One field of view of a urine filter membrane, 4× objective, 2028 × 1520 pixels.
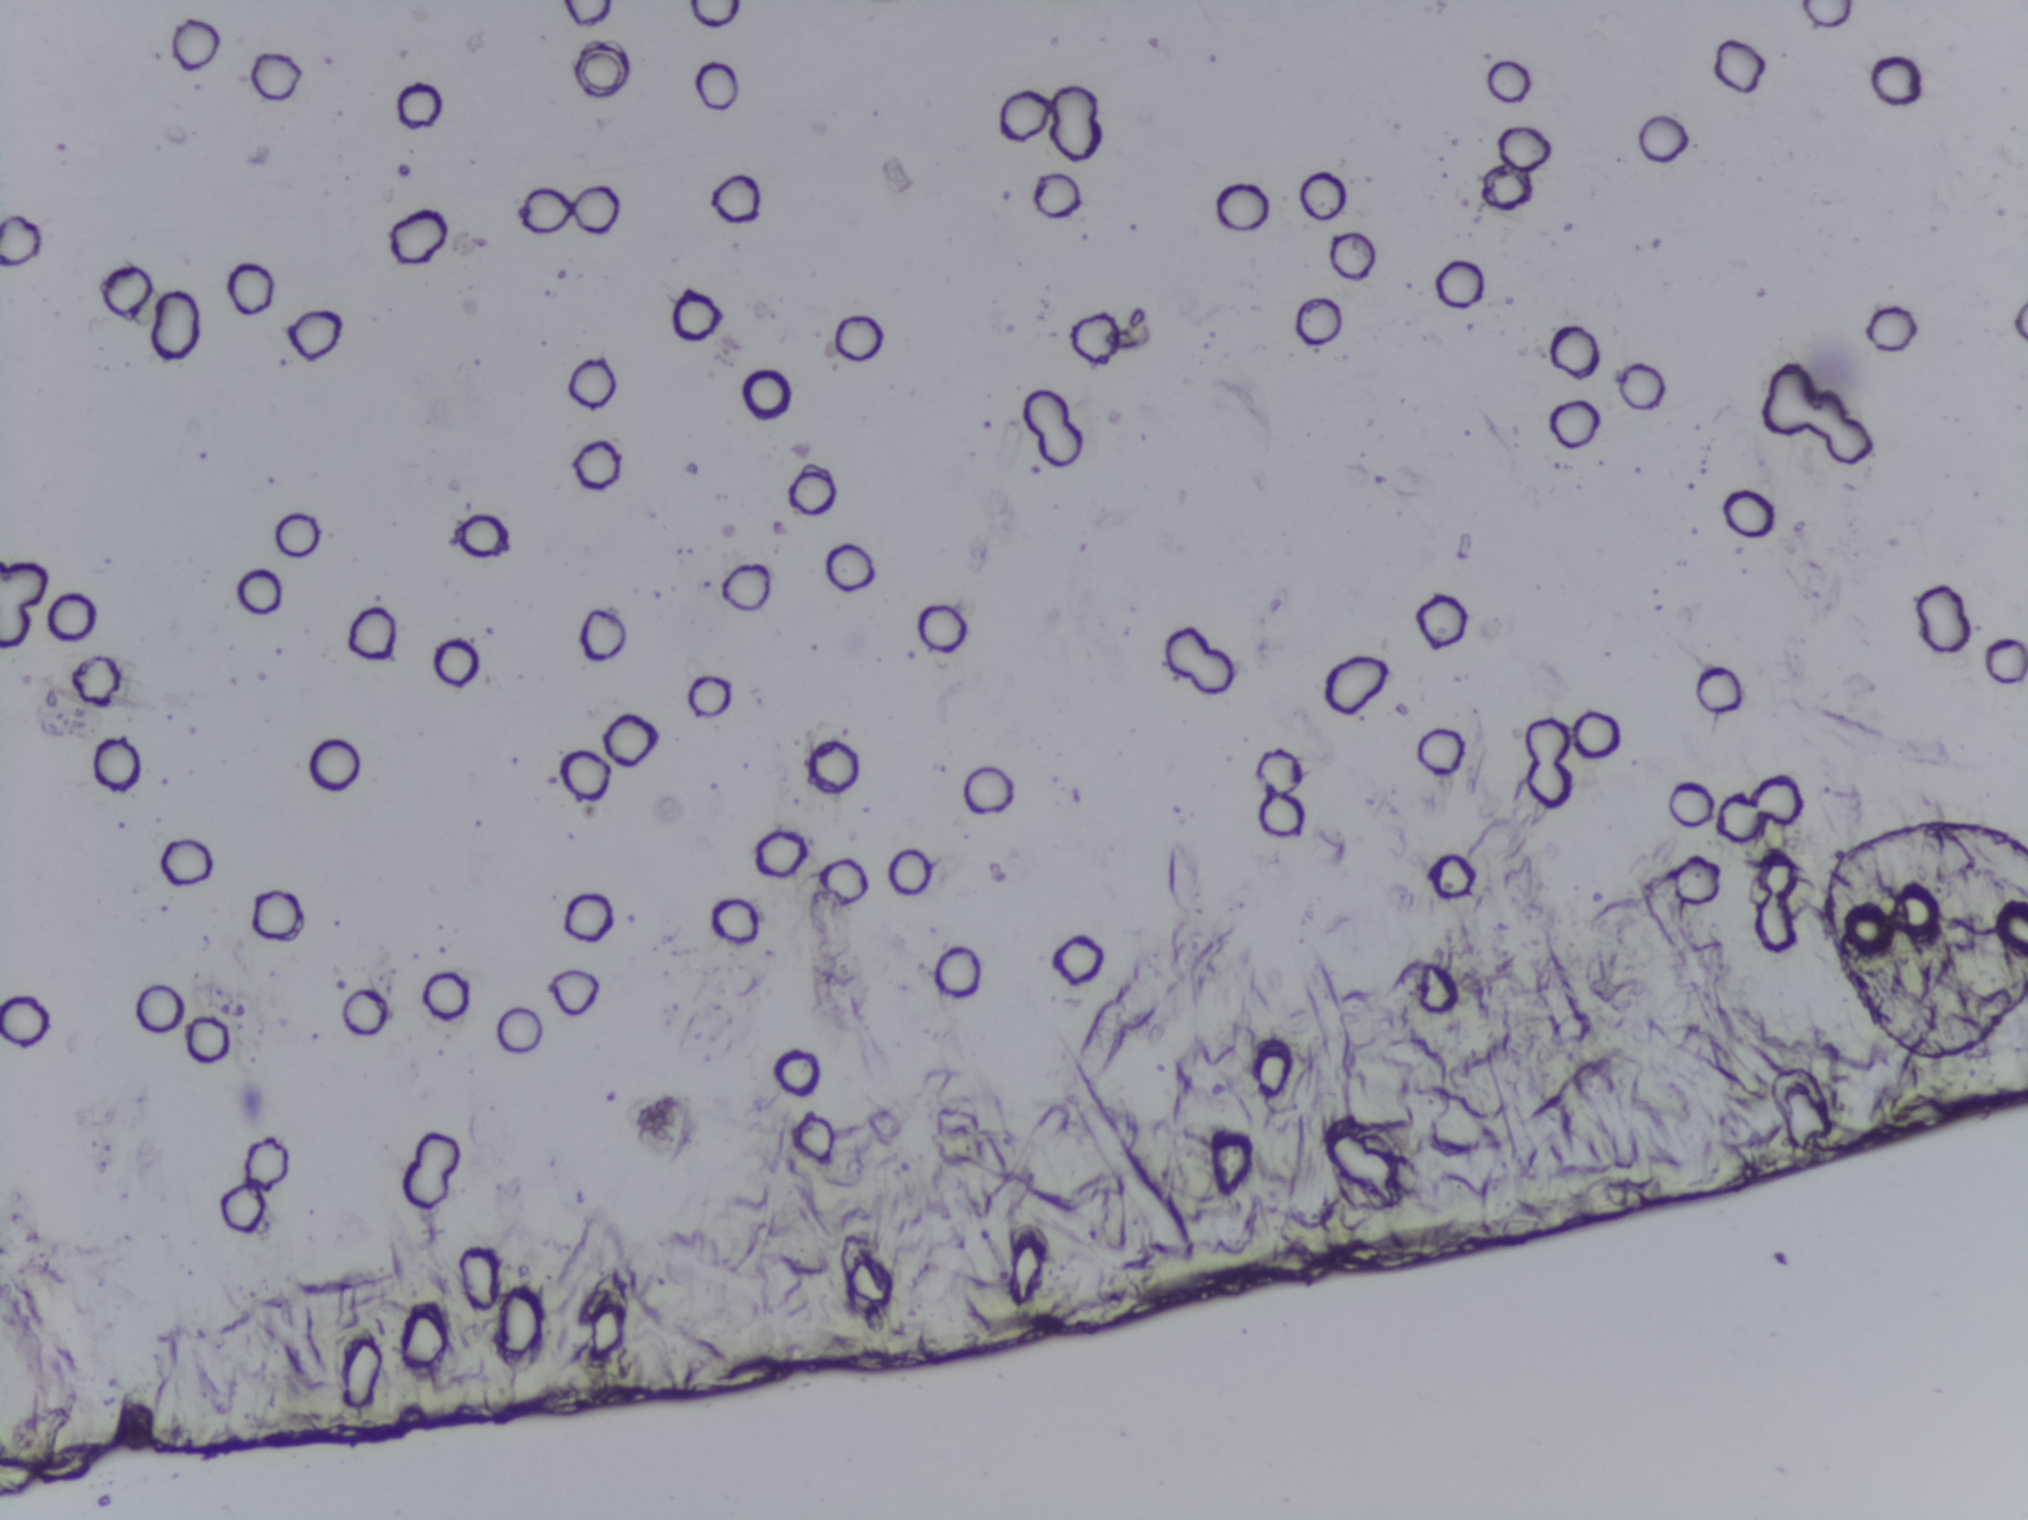
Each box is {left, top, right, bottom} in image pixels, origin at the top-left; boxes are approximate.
No Schistosoma egg is outlined in this image's expert annotation.